One field of view of a urine filter membrane, 4× objective, 2028 × 1520 pixels.
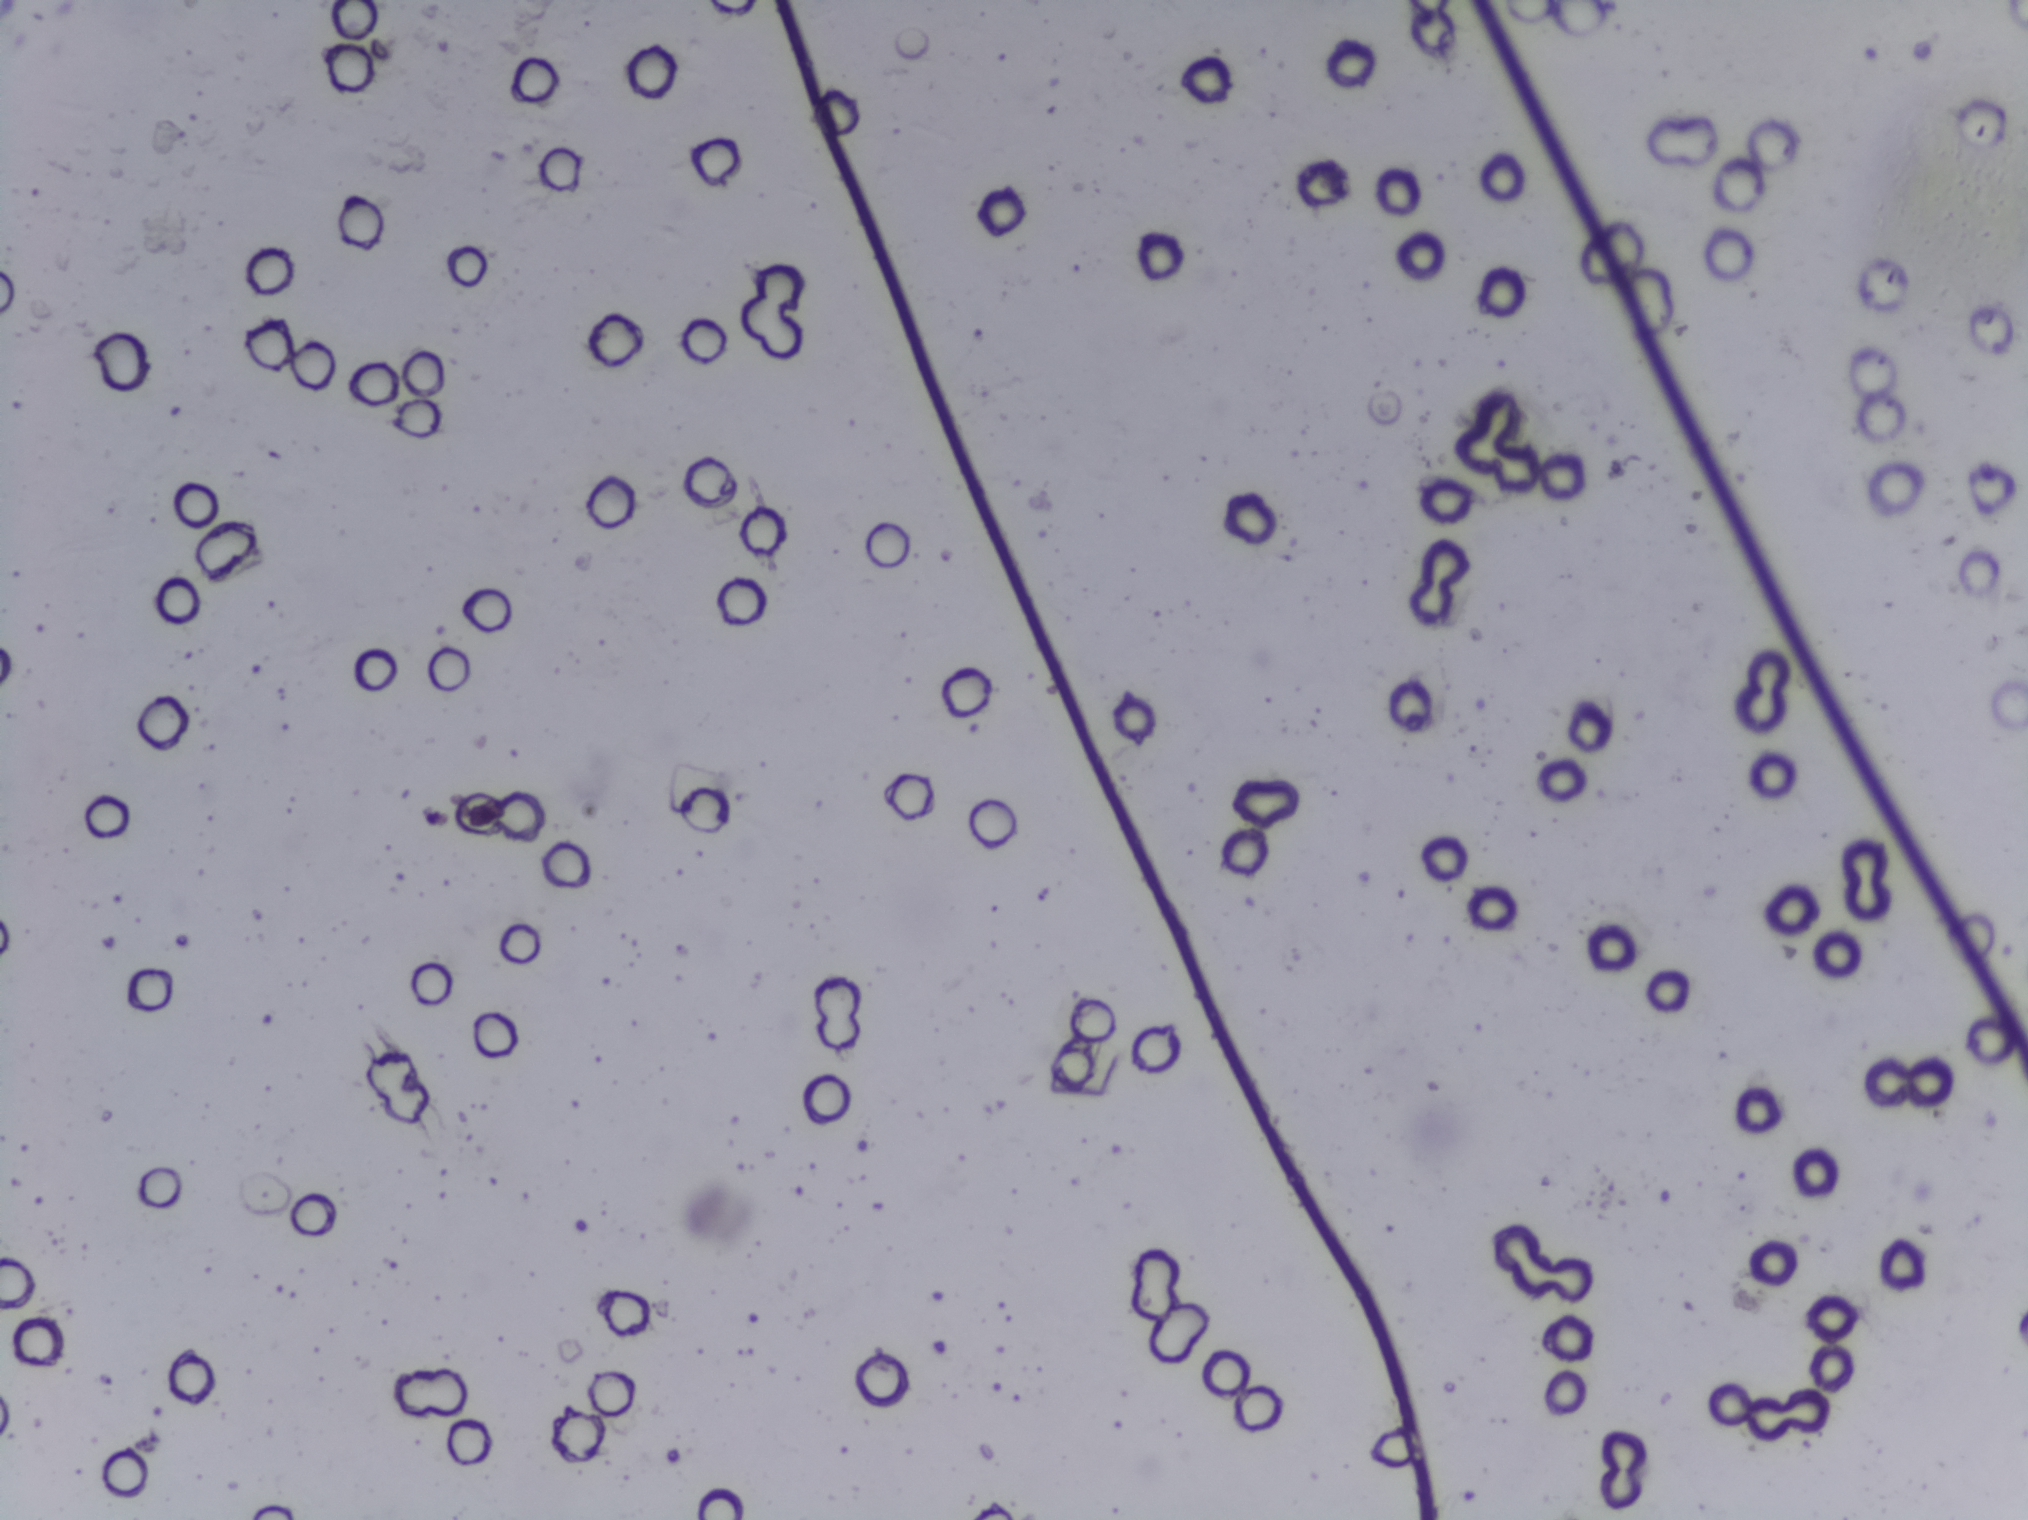
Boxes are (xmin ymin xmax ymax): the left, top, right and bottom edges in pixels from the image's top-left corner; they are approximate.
The expert annotation marks no Schistosoma egg in this field of view.